Photomicrograph of a urine filtration membrane, 4× objective.
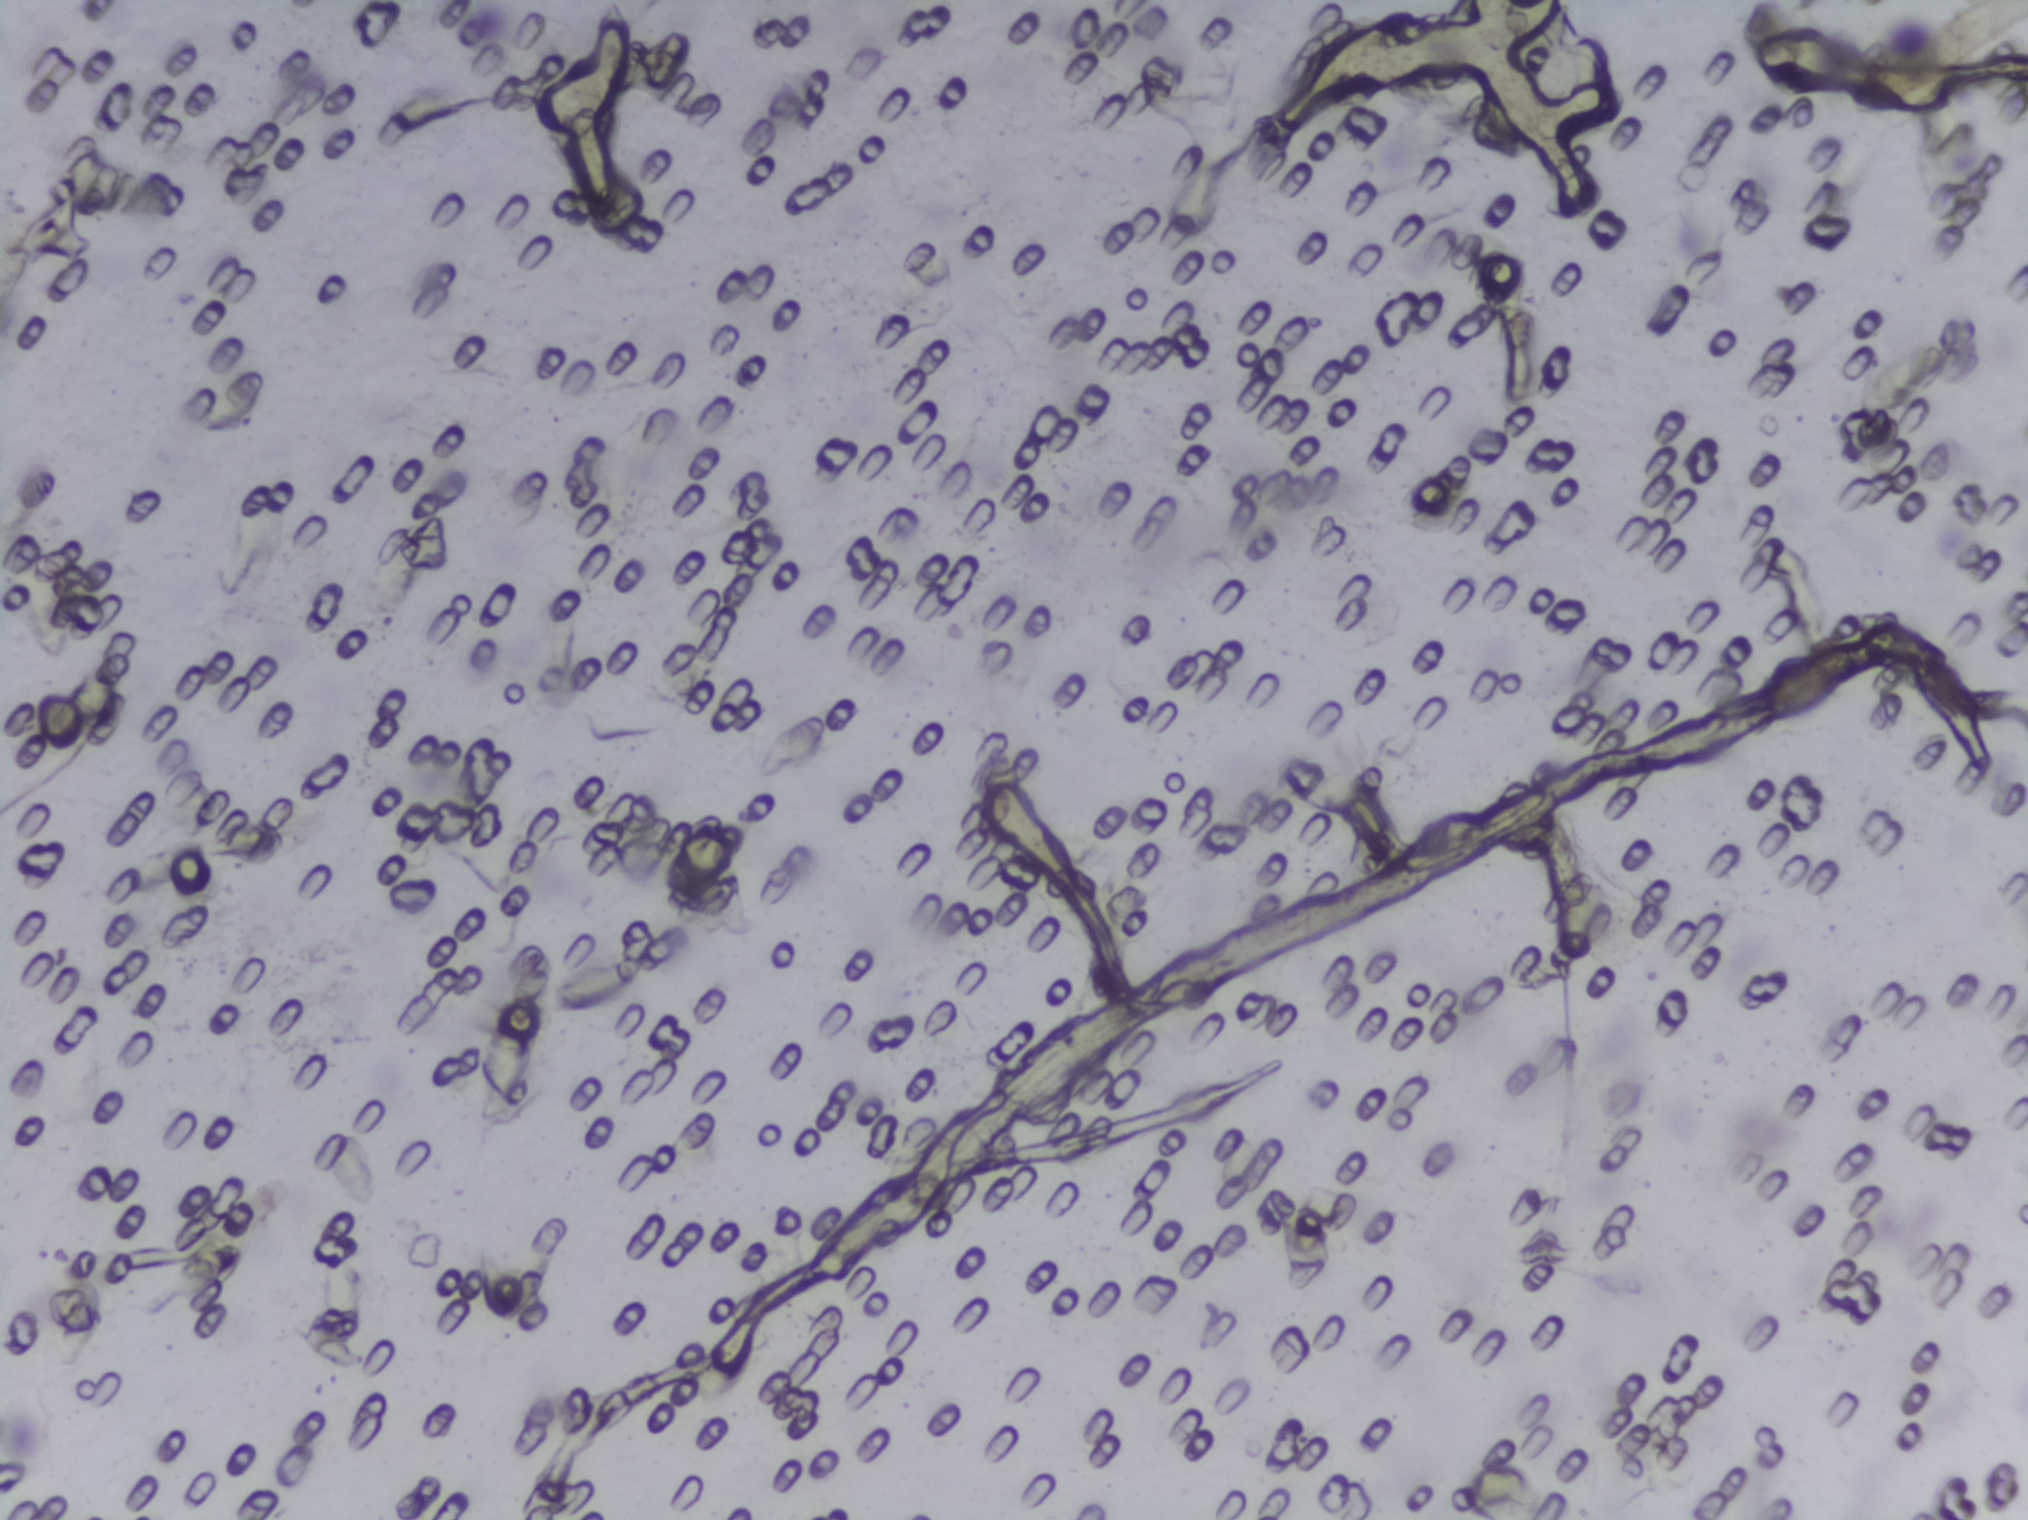
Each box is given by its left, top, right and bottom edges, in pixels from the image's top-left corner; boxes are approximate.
Schistosoma eggs are outlined in one area of this image: (left=663, top=823, right=747, bottom=893). The marked pixels themselves, not the box around them, cover about 0.1% of the image. Eggs that touch can end up inside the same outlined area.